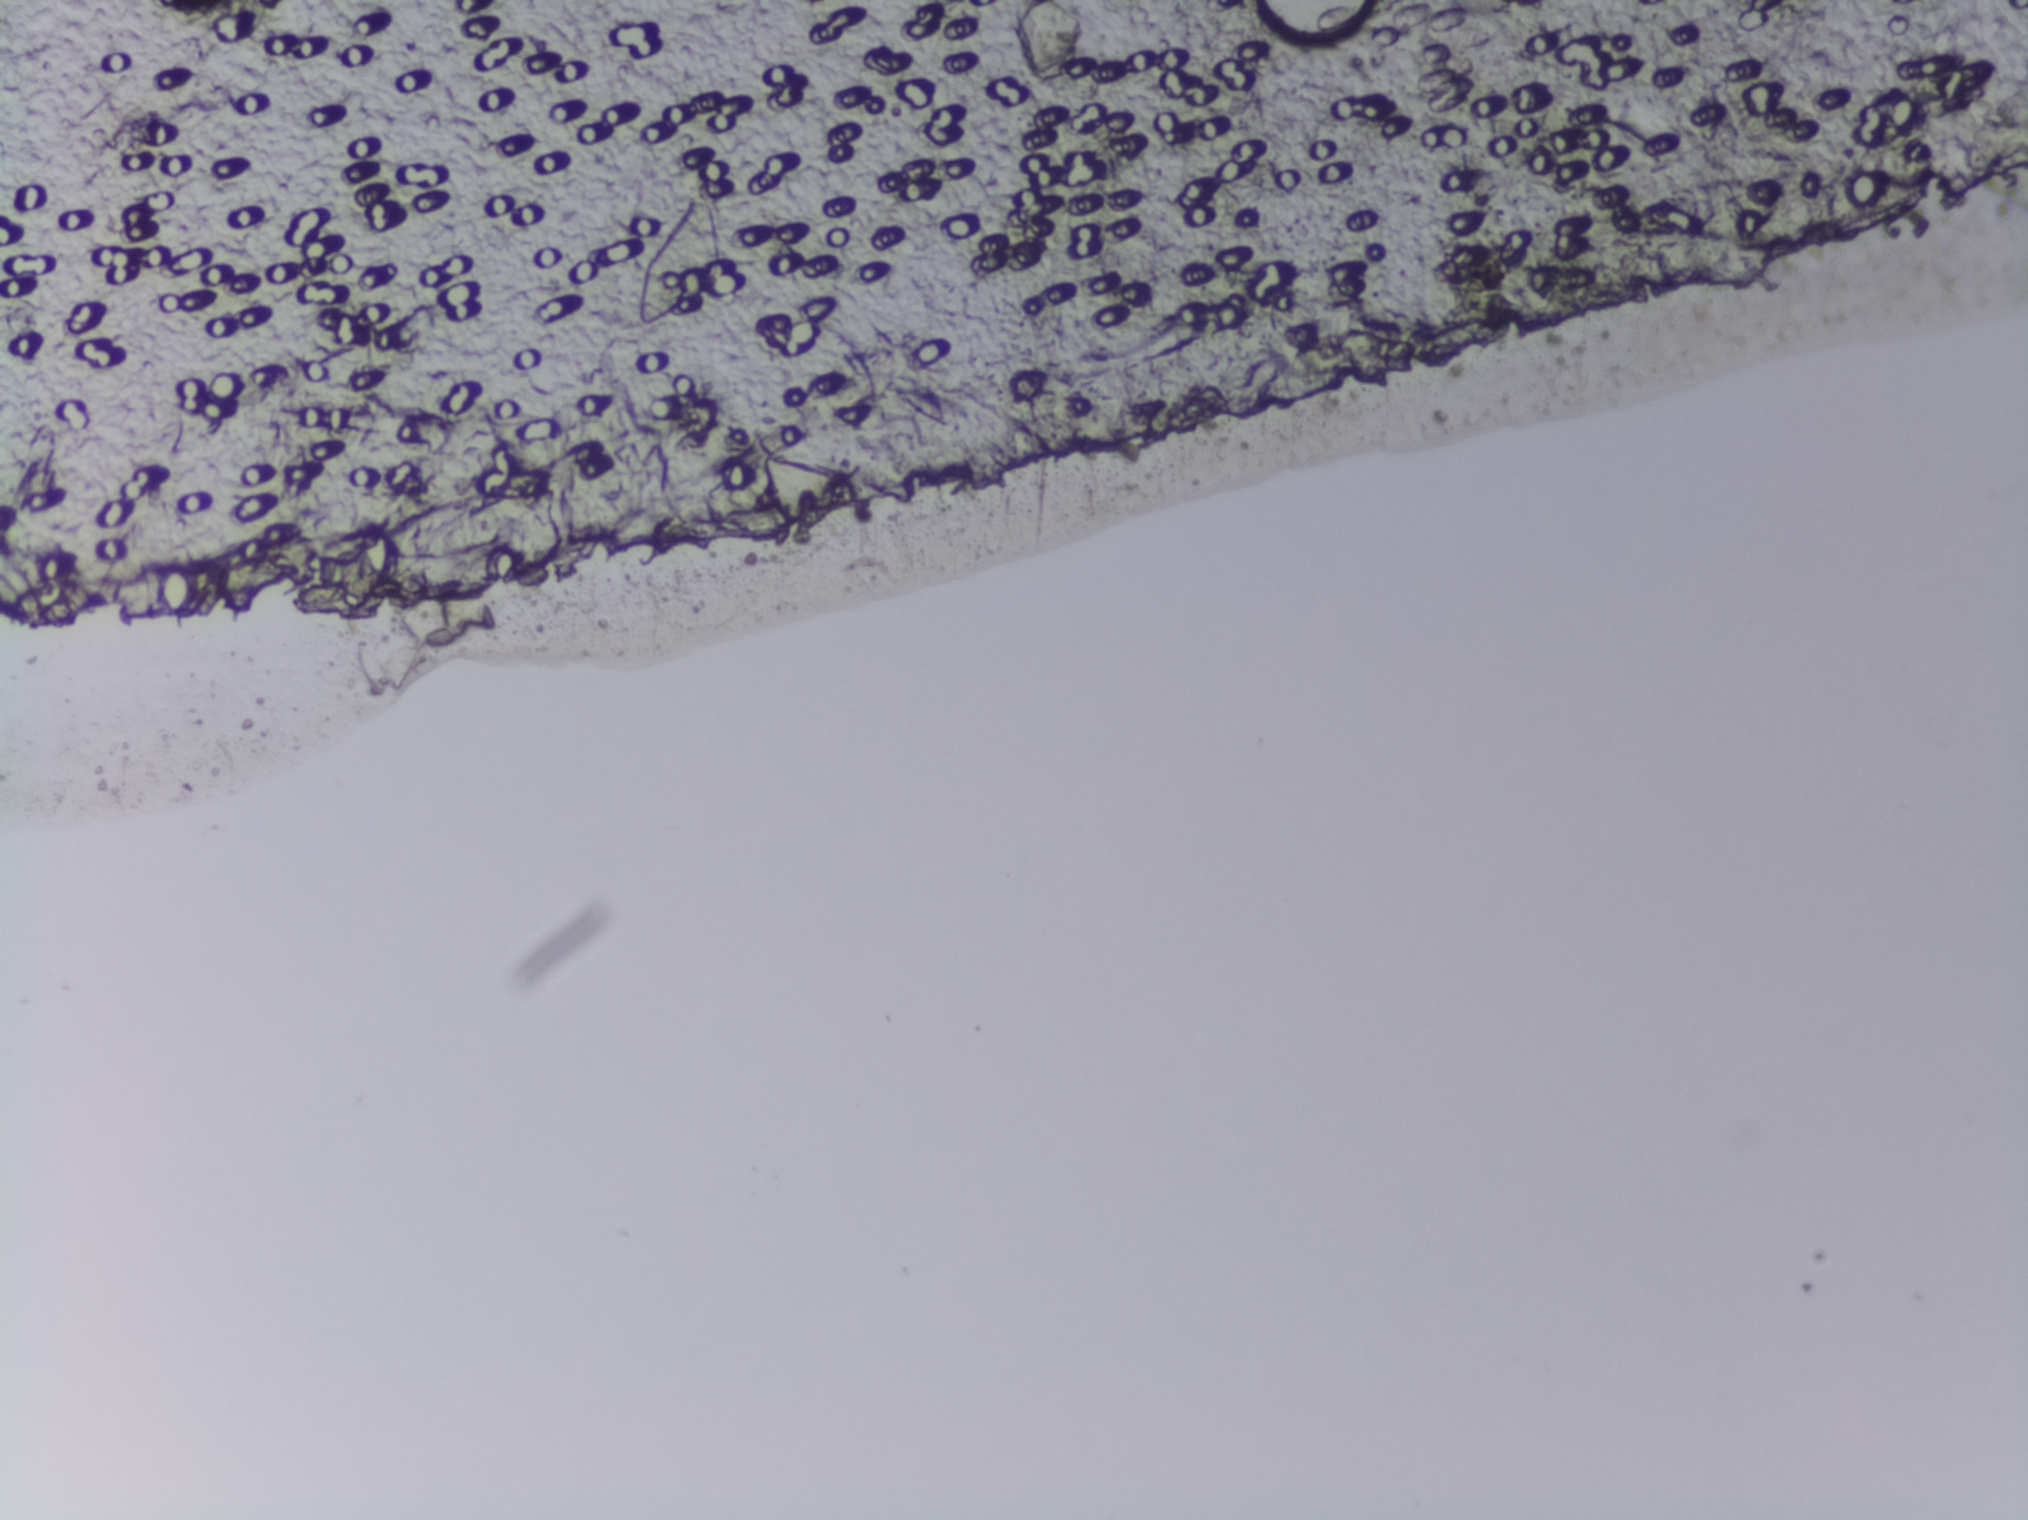
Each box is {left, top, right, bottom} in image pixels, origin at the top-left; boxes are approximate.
Schistosoma eggs: none outlined.
Photomicrograph of a urine filtration membrane, 4× objective.